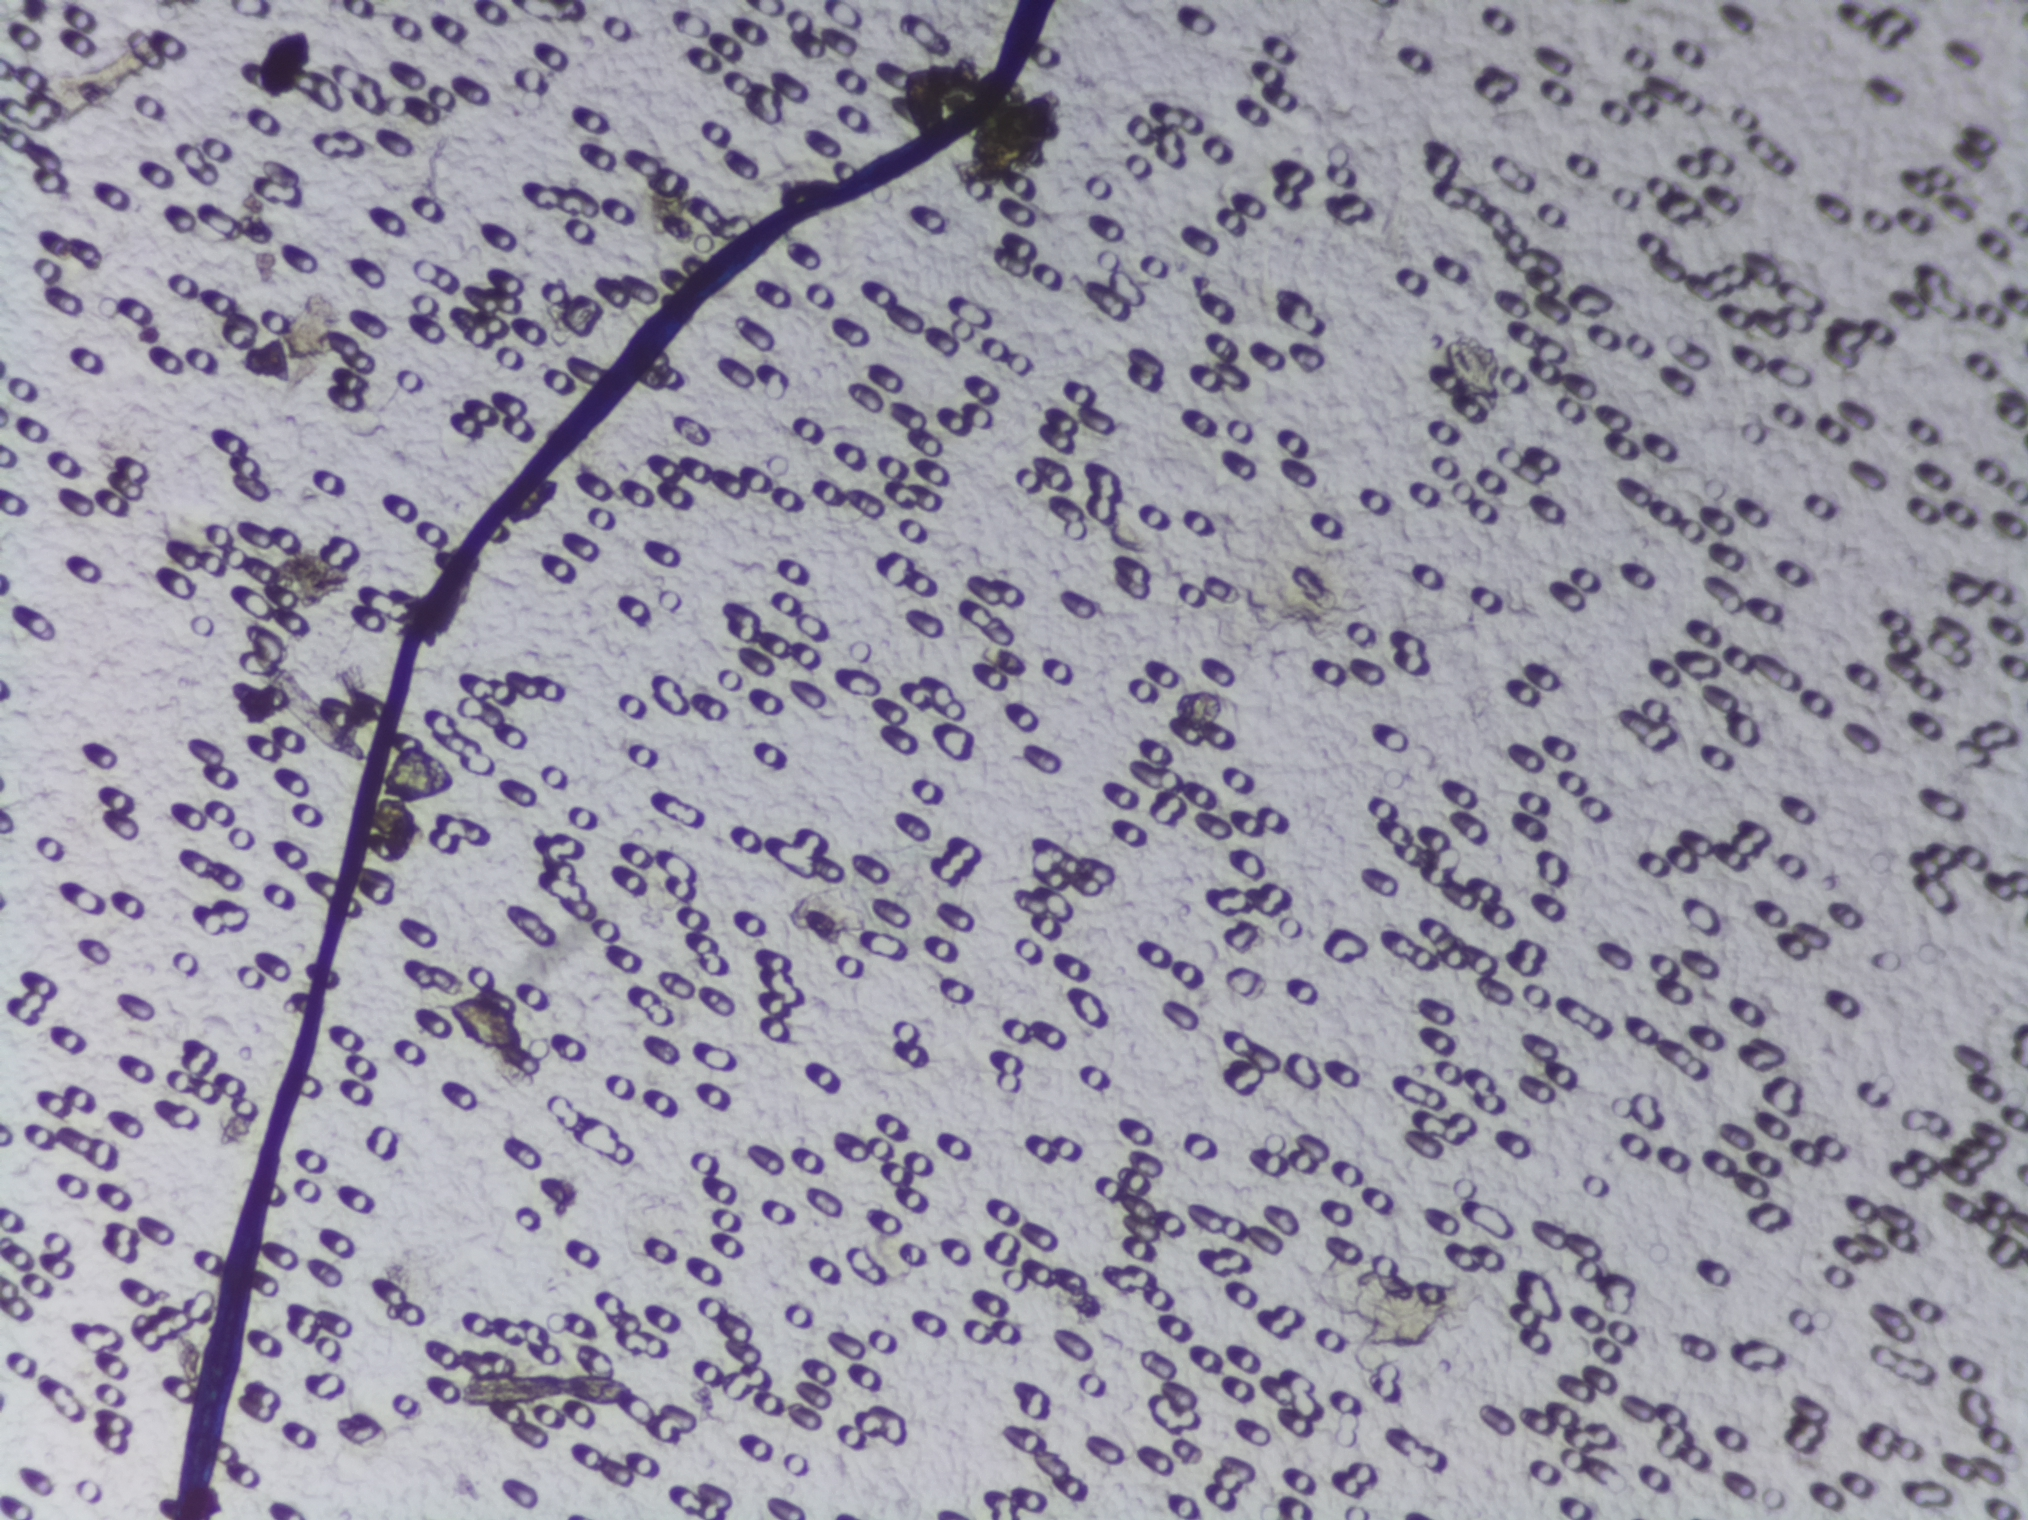
Urine filtration membrane under a 4× objective, photographed by an automated digital microscope.
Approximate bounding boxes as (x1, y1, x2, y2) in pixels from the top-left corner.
The expert annotation outlines Schistosoma eggs at (258, 553, 348, 606); (260, 28, 310, 101); (381, 743, 455, 804); (445, 992, 524, 1056); (966, 90, 1054, 187); (1442, 337, 1503, 410). About 0.7% of the image's pixels are marked (the marked pixels themselves, not the boxes around them). An outlined area can hold more than one egg.